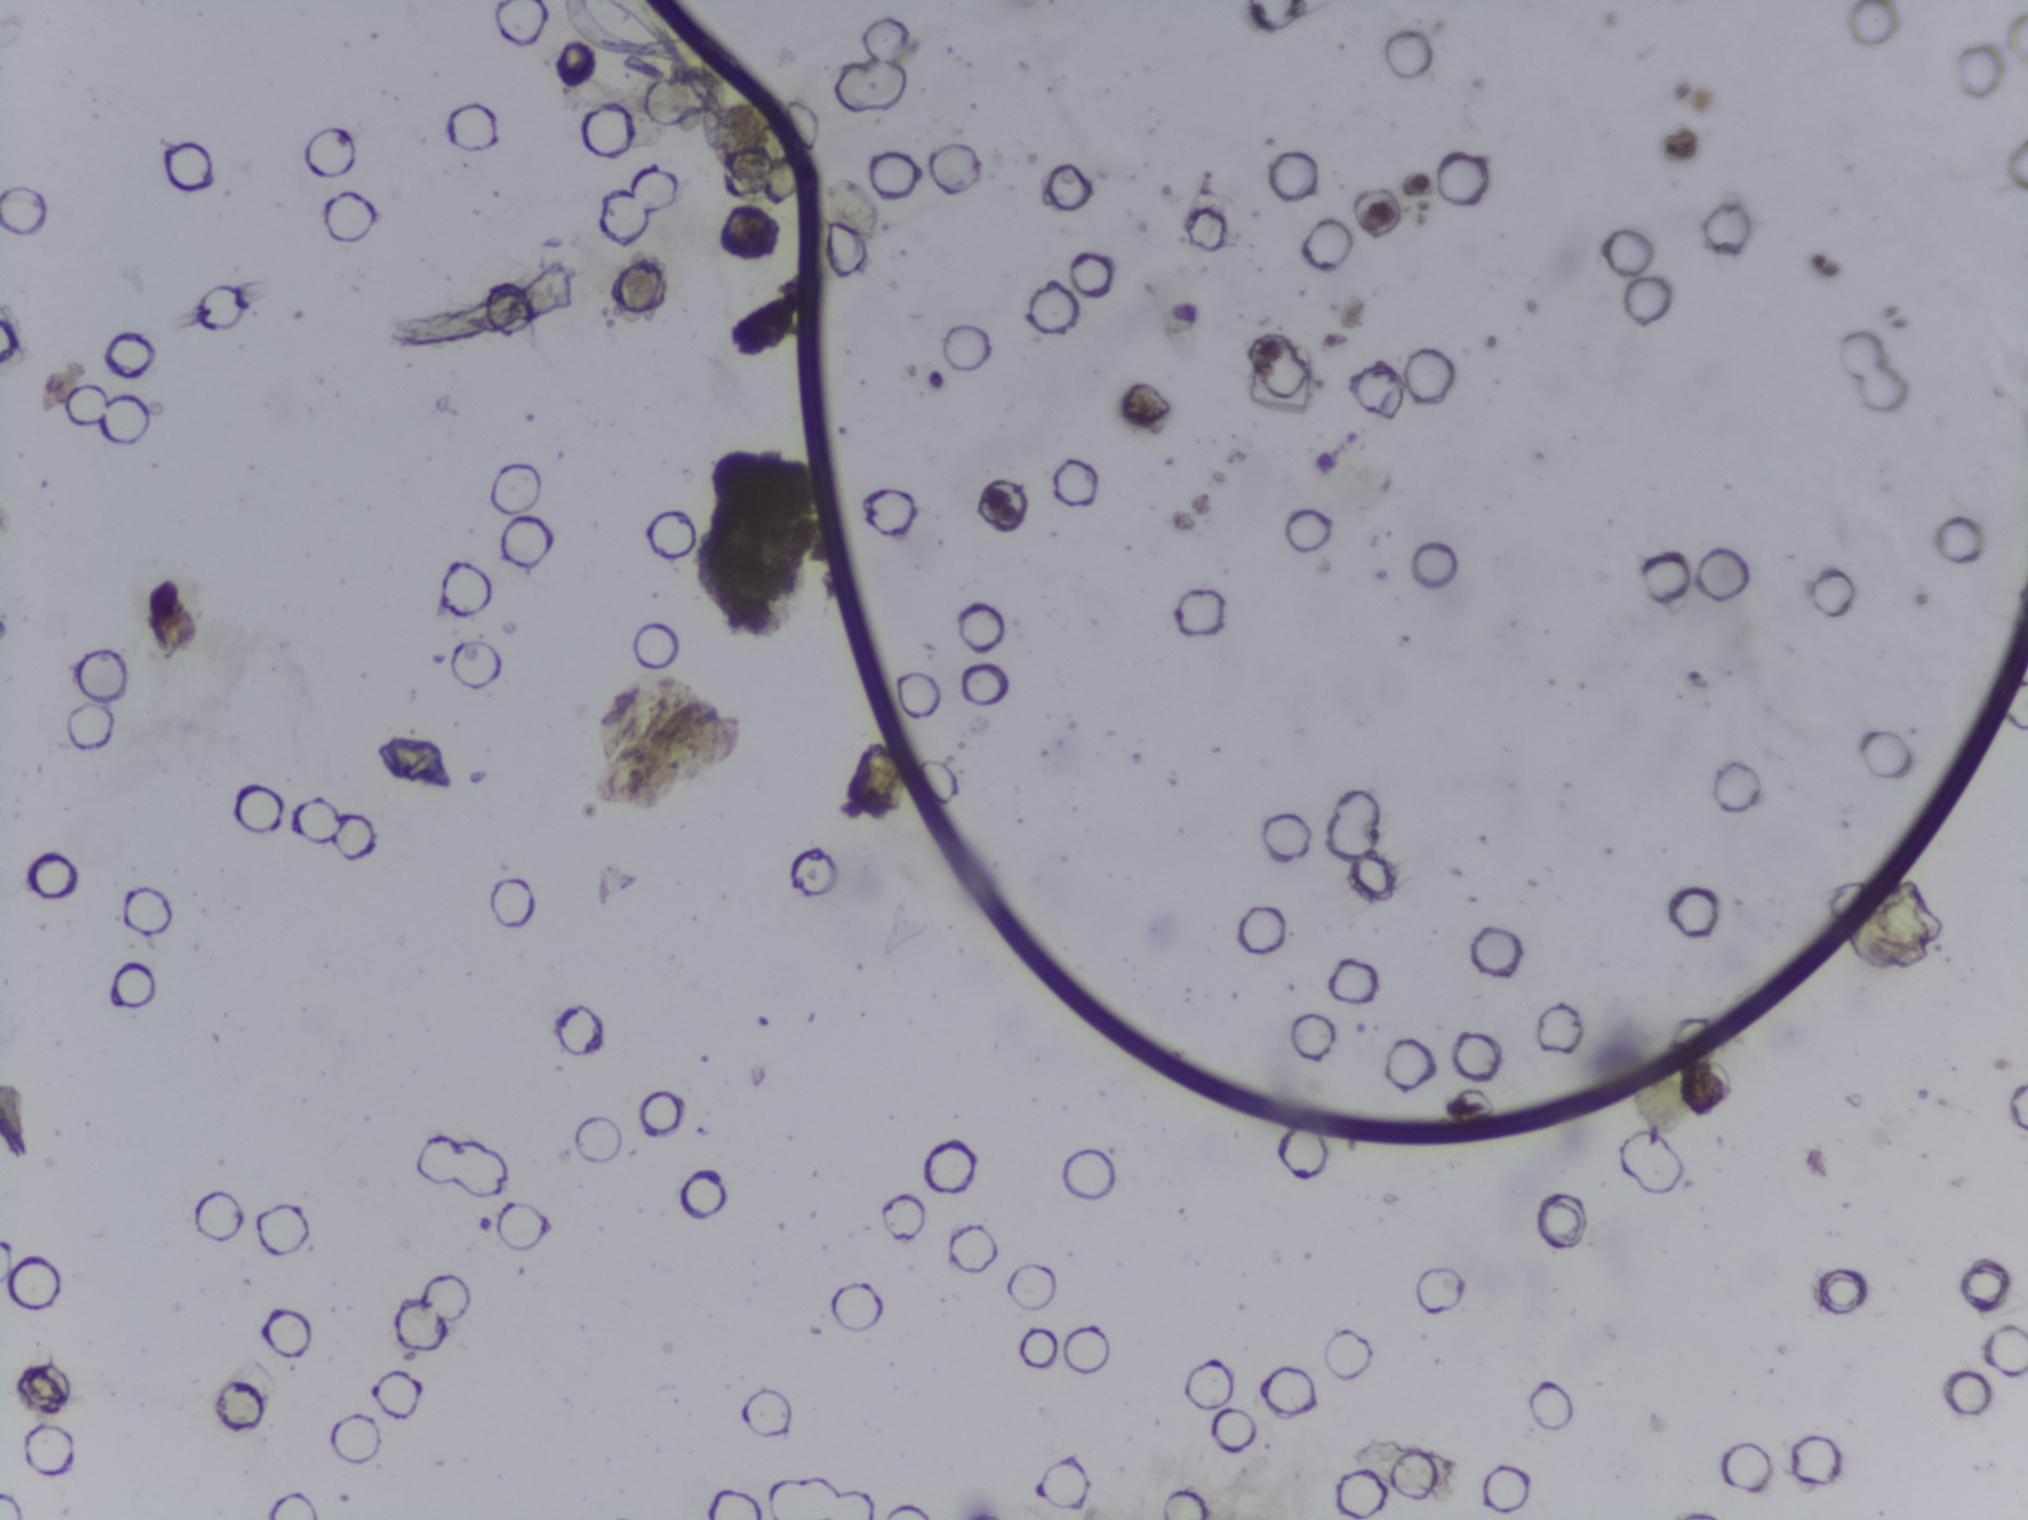
Urine filtration membrane under a 4× objective, photographed by an automated digital microscope.
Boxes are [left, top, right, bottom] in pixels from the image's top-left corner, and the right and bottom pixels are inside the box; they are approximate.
The expert annotation outlines no Schistosoma egg in this image.